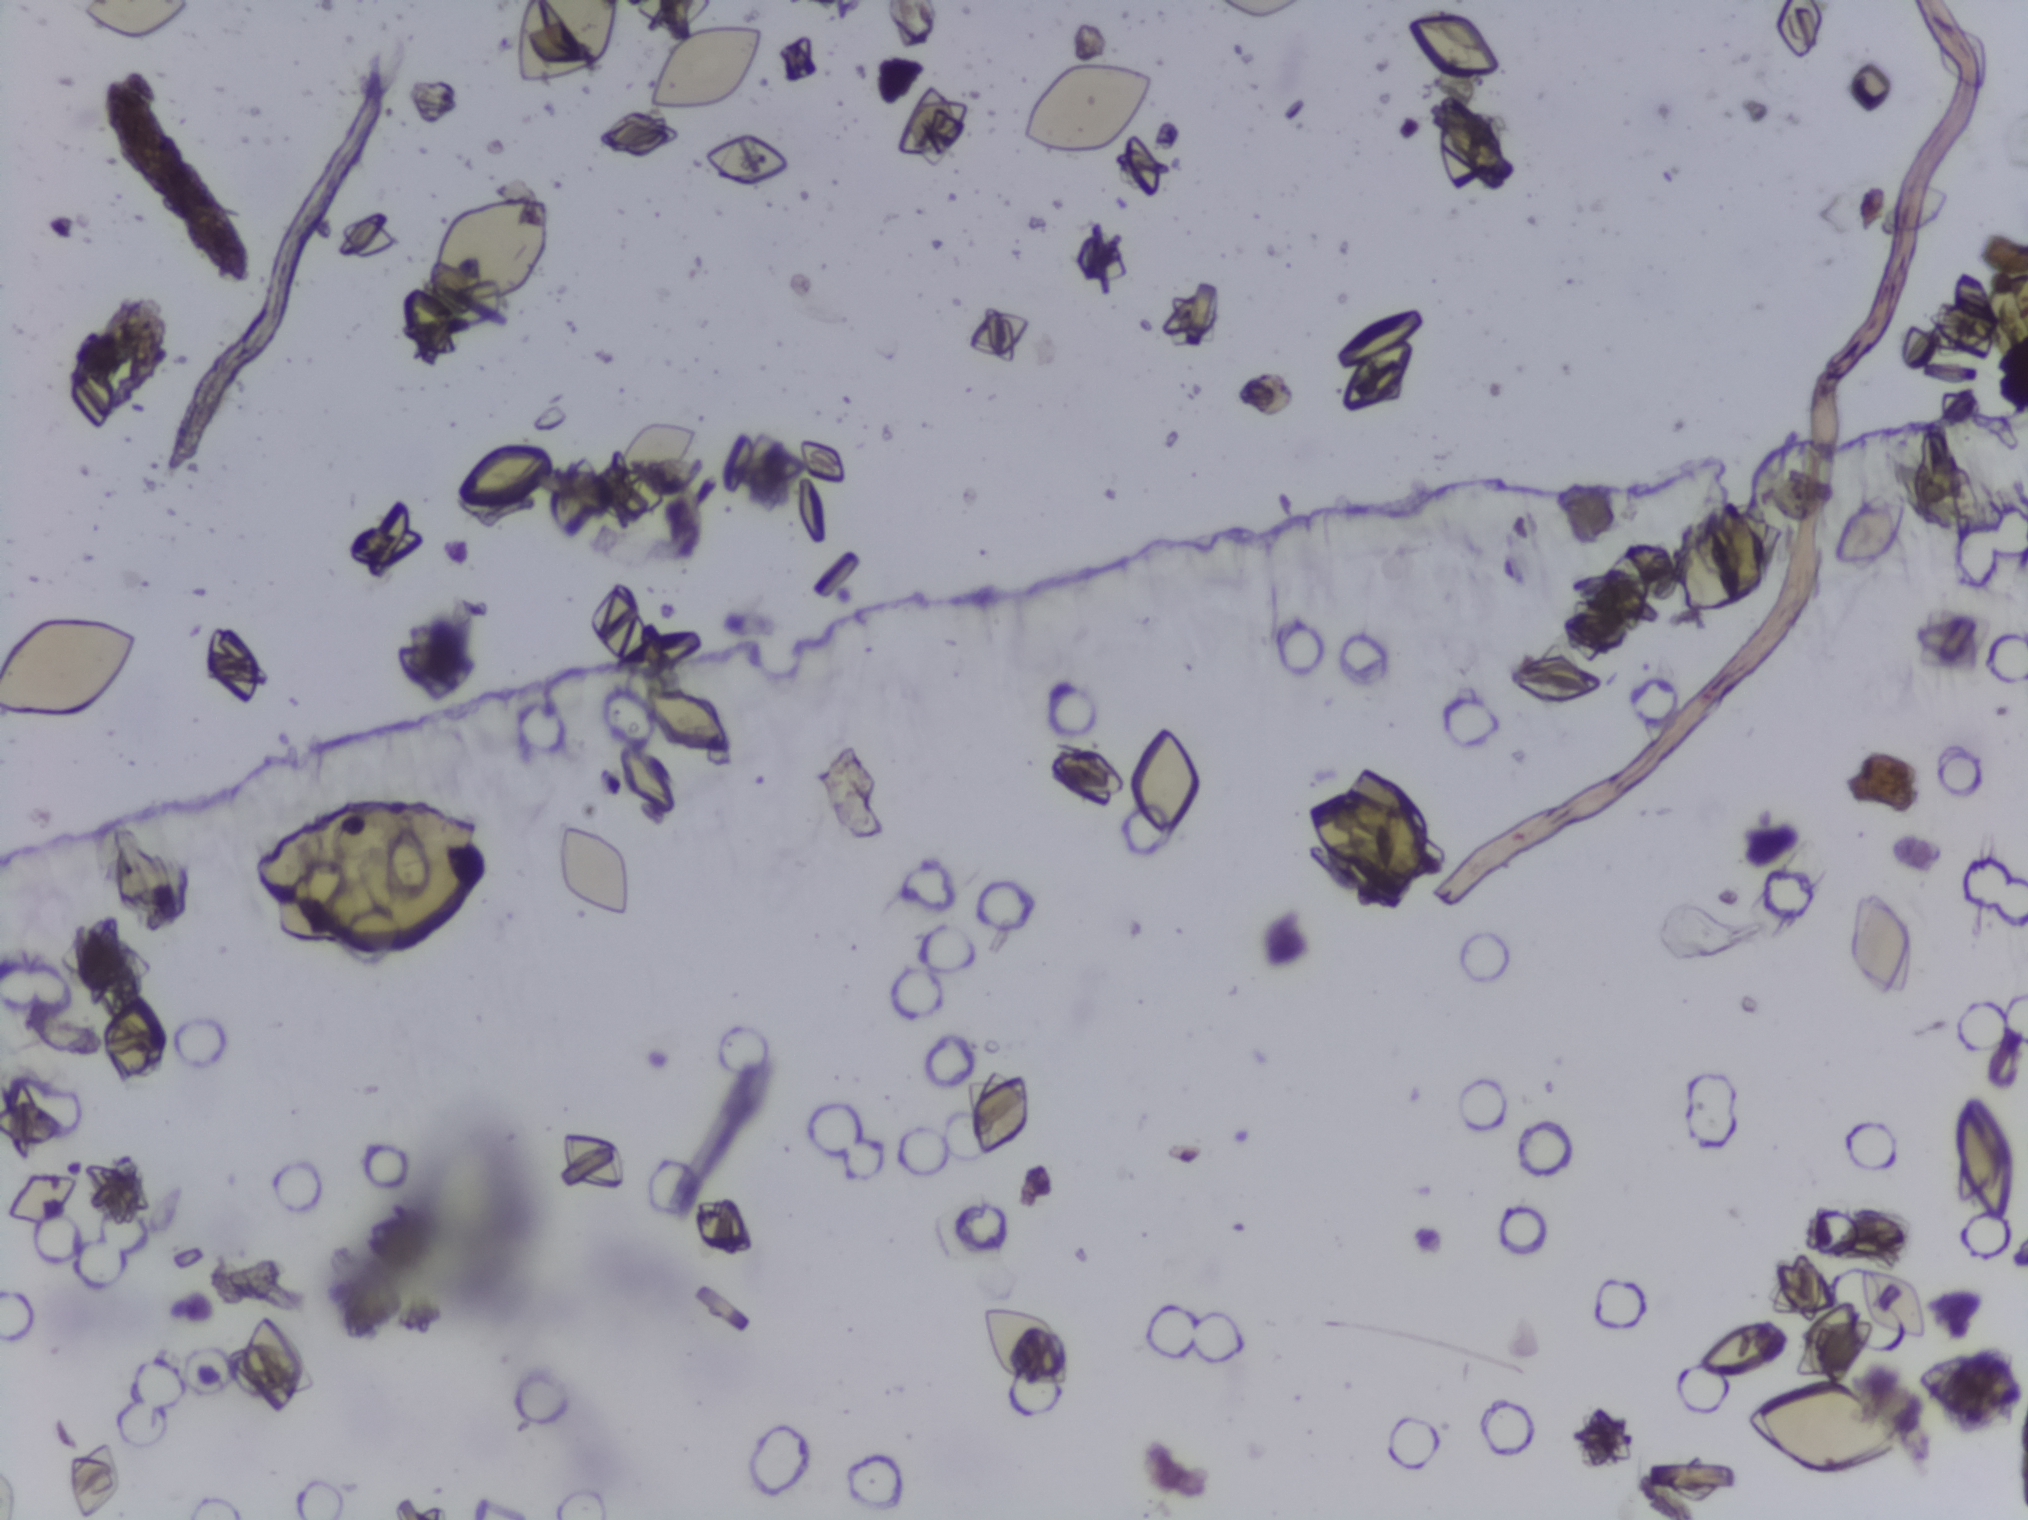
Urine filter membrane photographed through a 4× microscope objective.
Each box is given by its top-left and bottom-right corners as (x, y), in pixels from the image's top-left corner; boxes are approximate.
The expert annotation outlines no Schistosoma egg in this image.